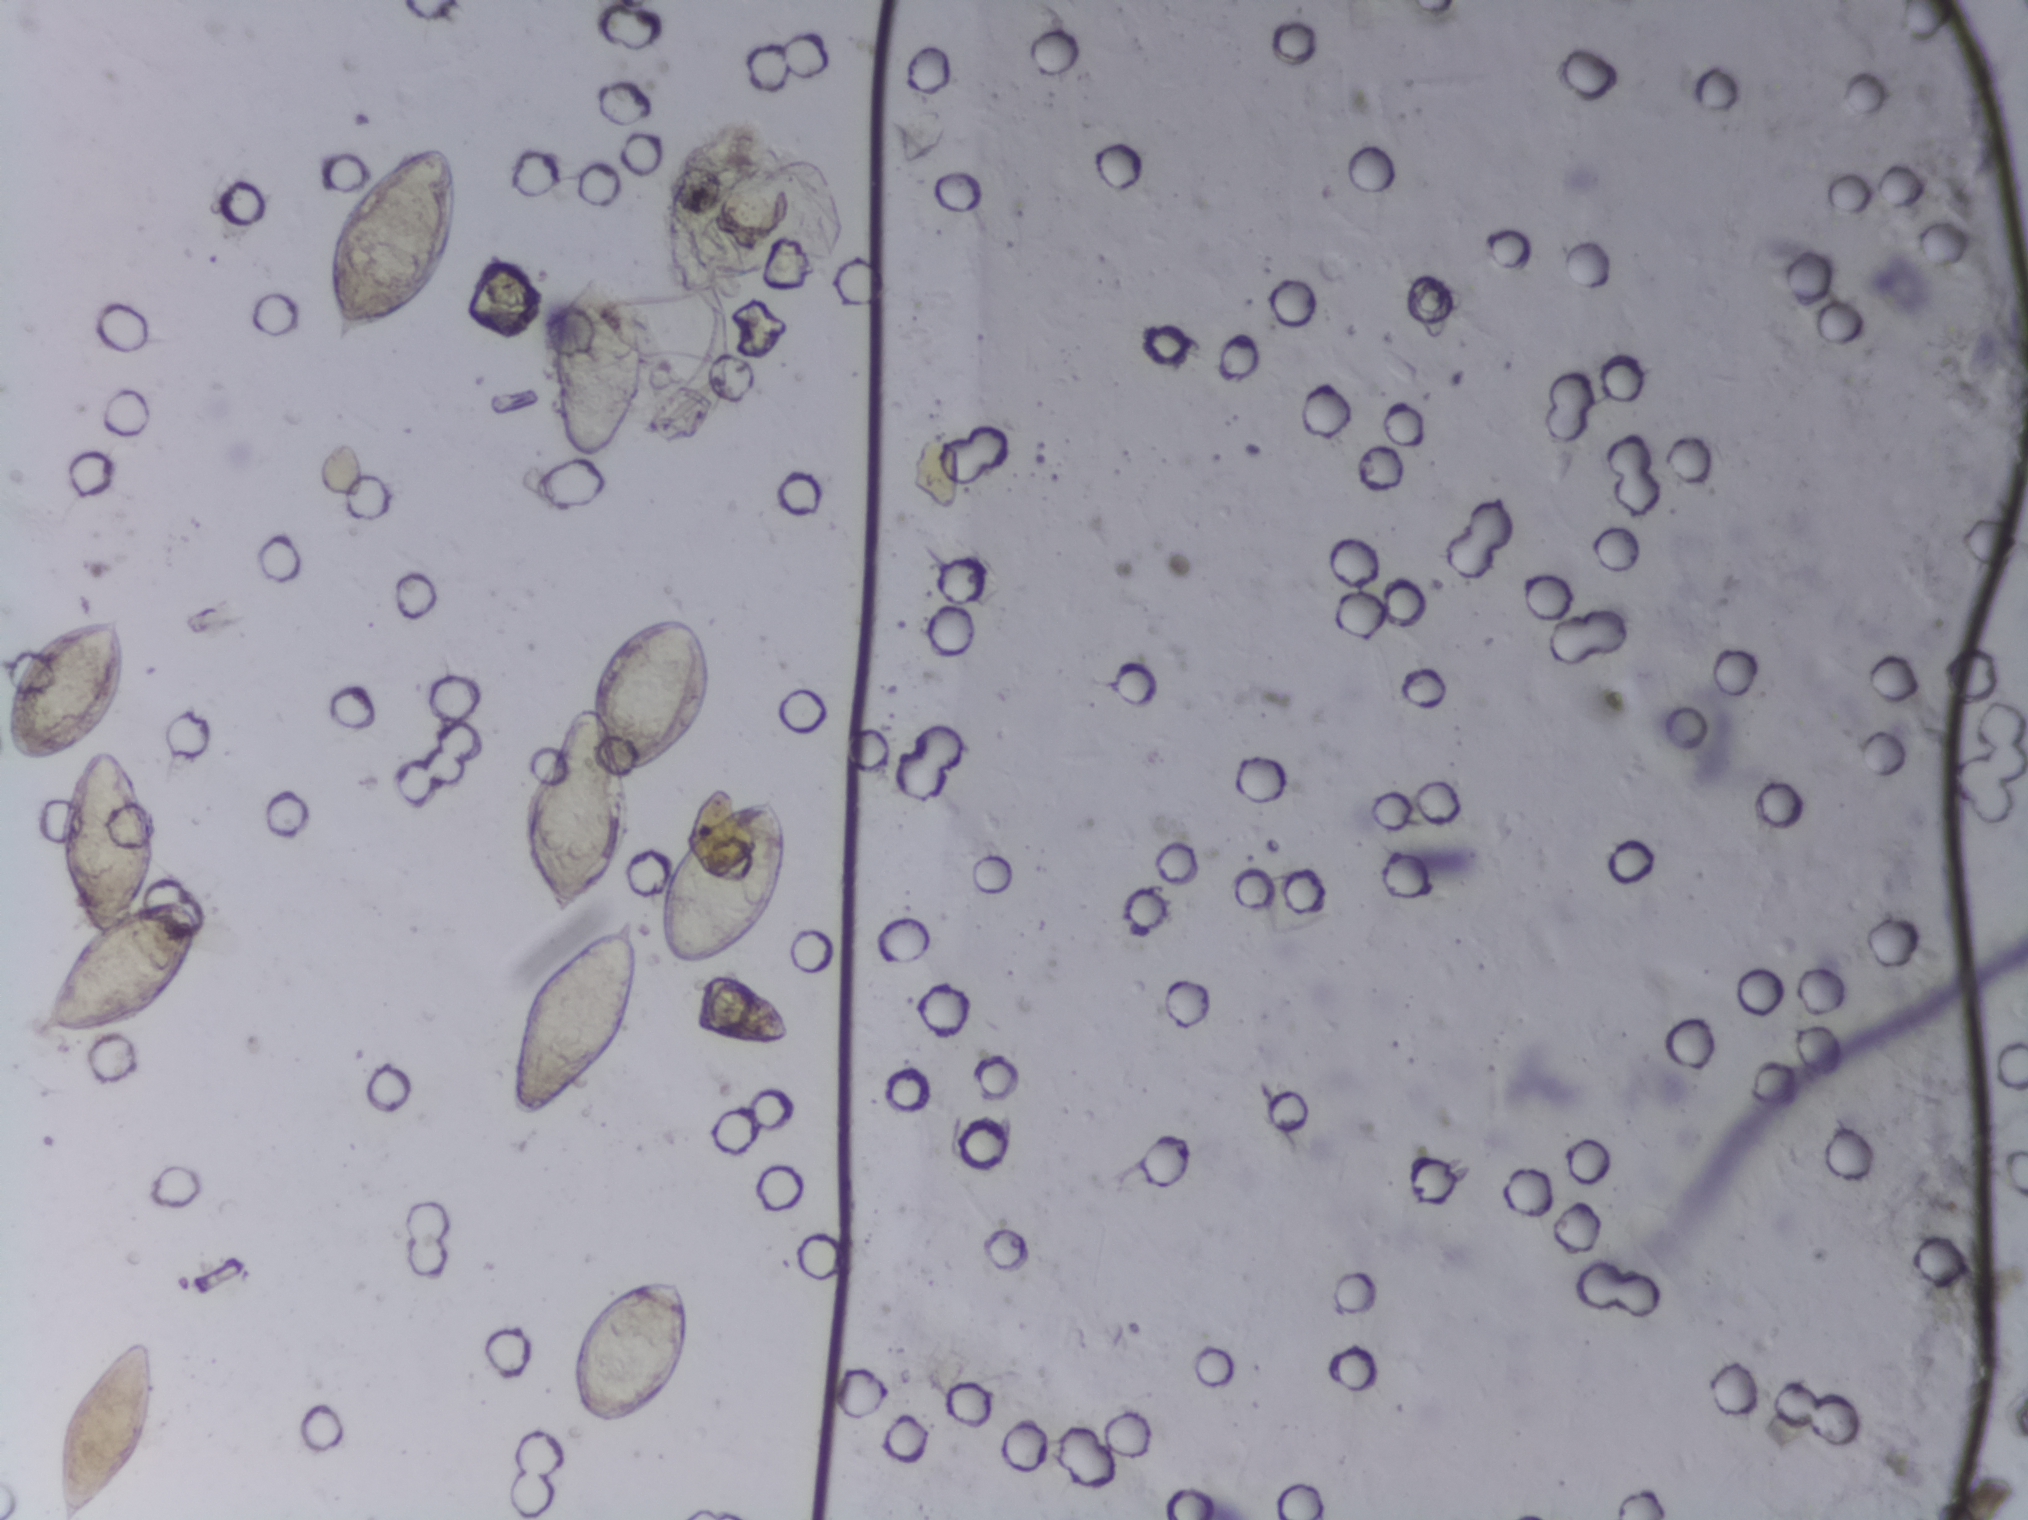
Urine filter membrane photographed through a 4× microscope objective.
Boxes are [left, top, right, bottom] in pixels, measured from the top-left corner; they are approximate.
The expert annotation outlines Schistosoma eggs at [3, 613, 130, 767]; [33, 740, 195, 1037]; [53, 1335, 154, 1519] (reaching the bottom edge of the frame); [324, 140, 460, 346]; [507, 915, 638, 1119]; [521, 613, 713, 925]; [541, 268, 645, 469]; [566, 1277, 690, 1426]; [656, 795, 788, 967] (left to right). A single outlined area may contain several eggs.